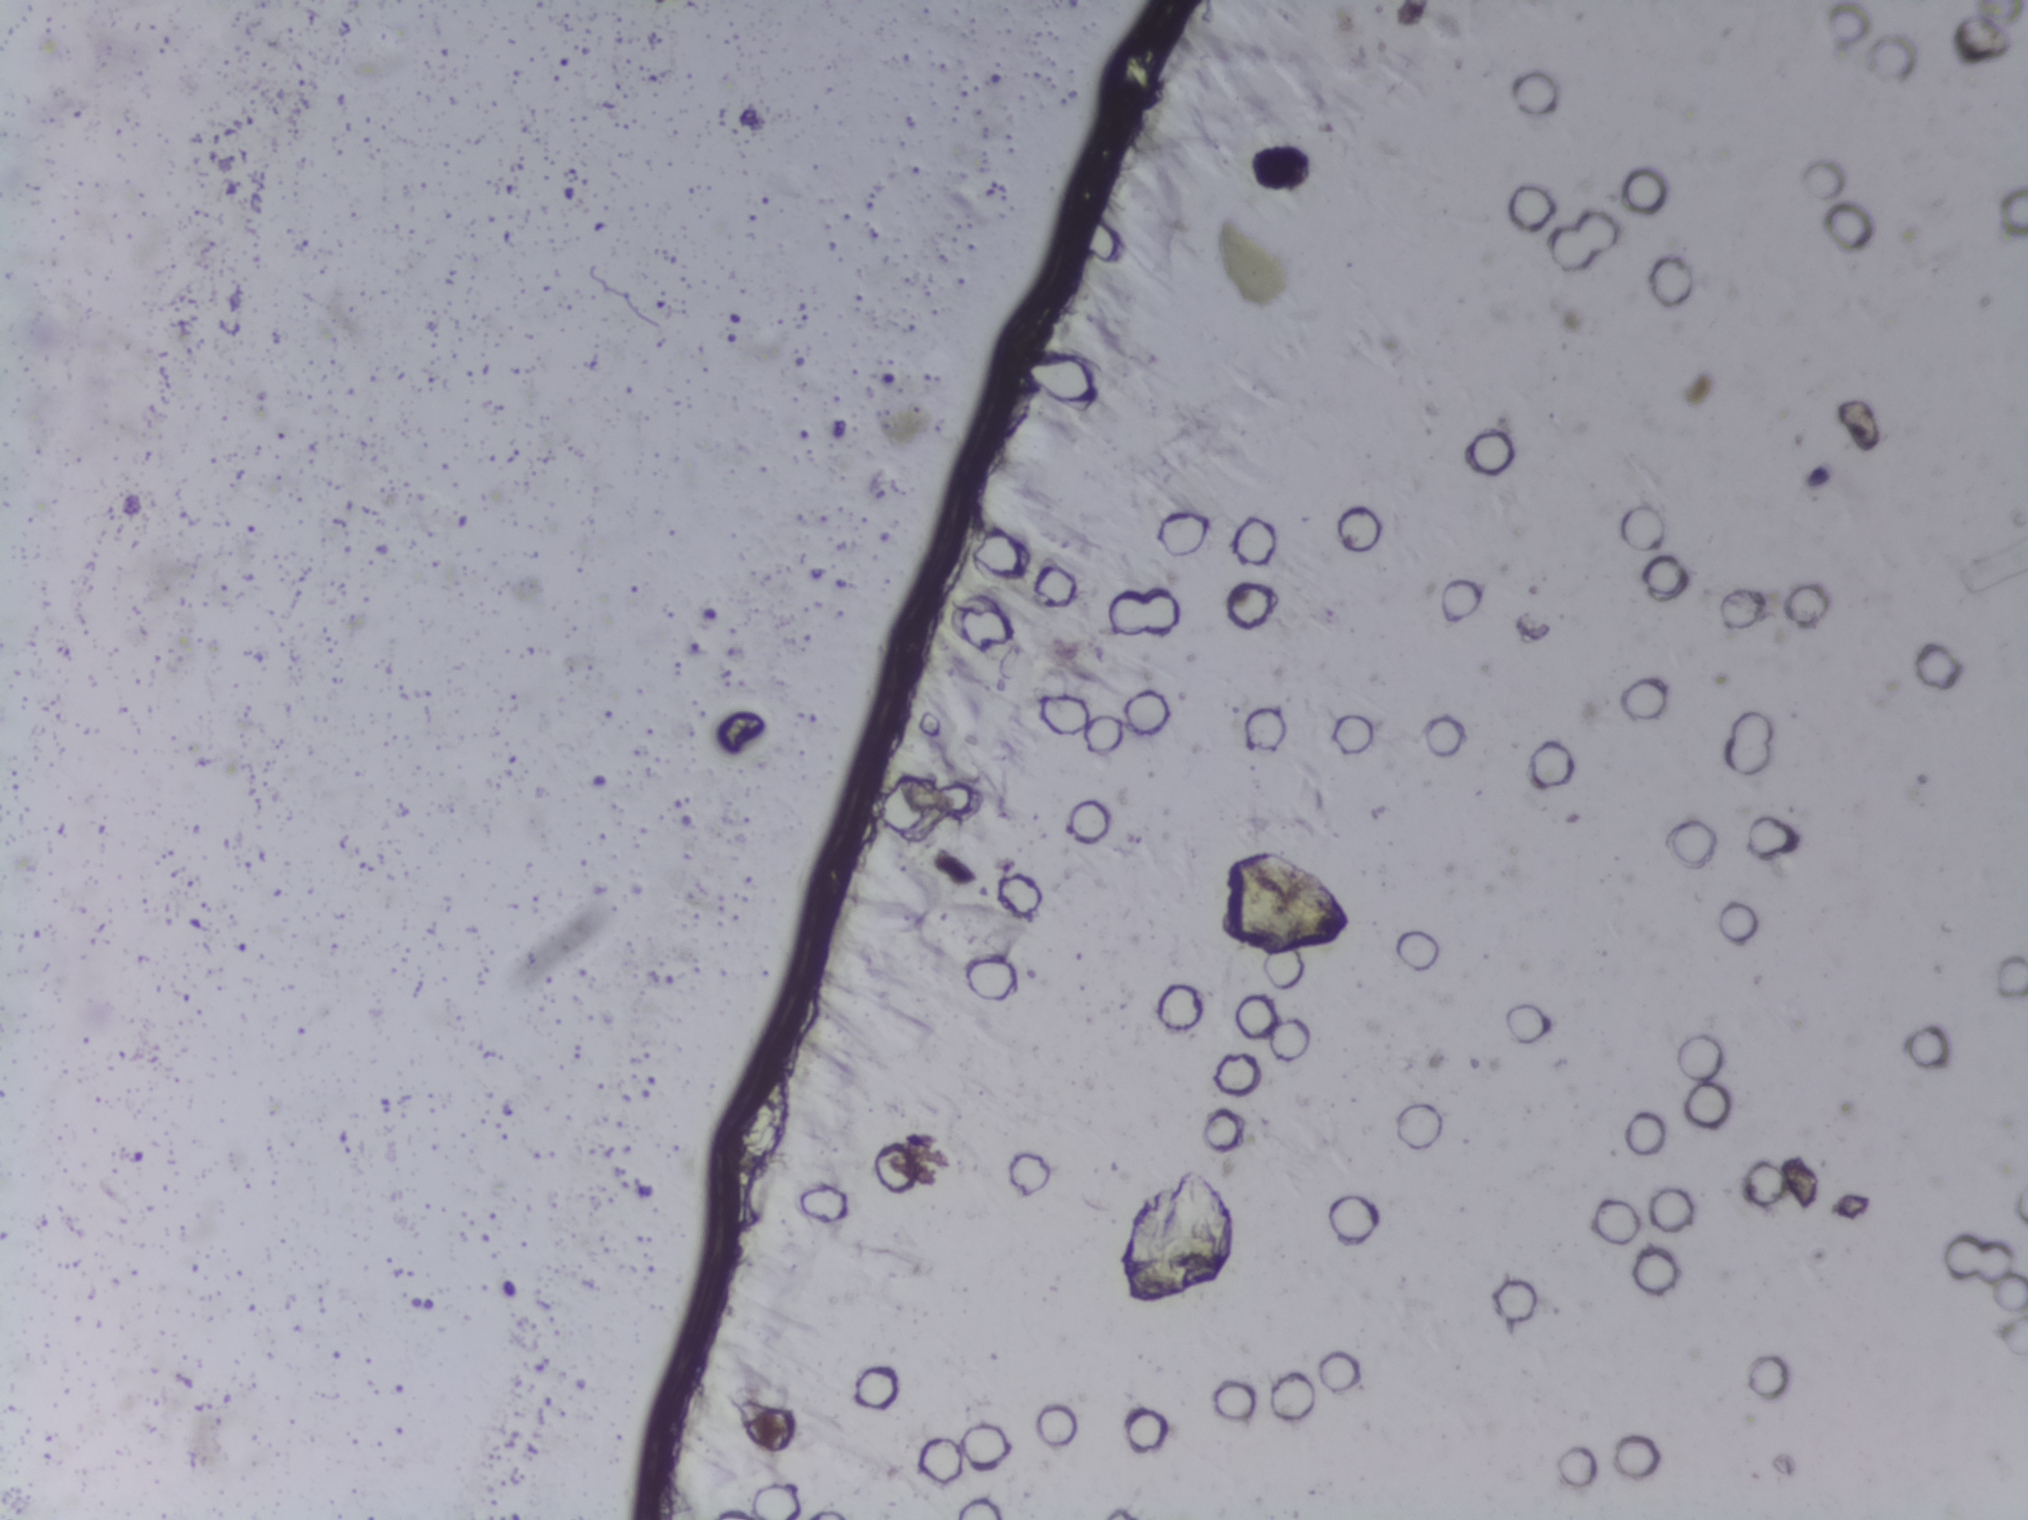
Photograph from an automated digital microscope: urine filter membrane, 4× objective.
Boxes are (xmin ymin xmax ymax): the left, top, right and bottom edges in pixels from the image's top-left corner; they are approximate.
Schistosoma eggs: none outlined.